Urine filtration membrane under a 4× objective, photographed by an automated digital microscope.
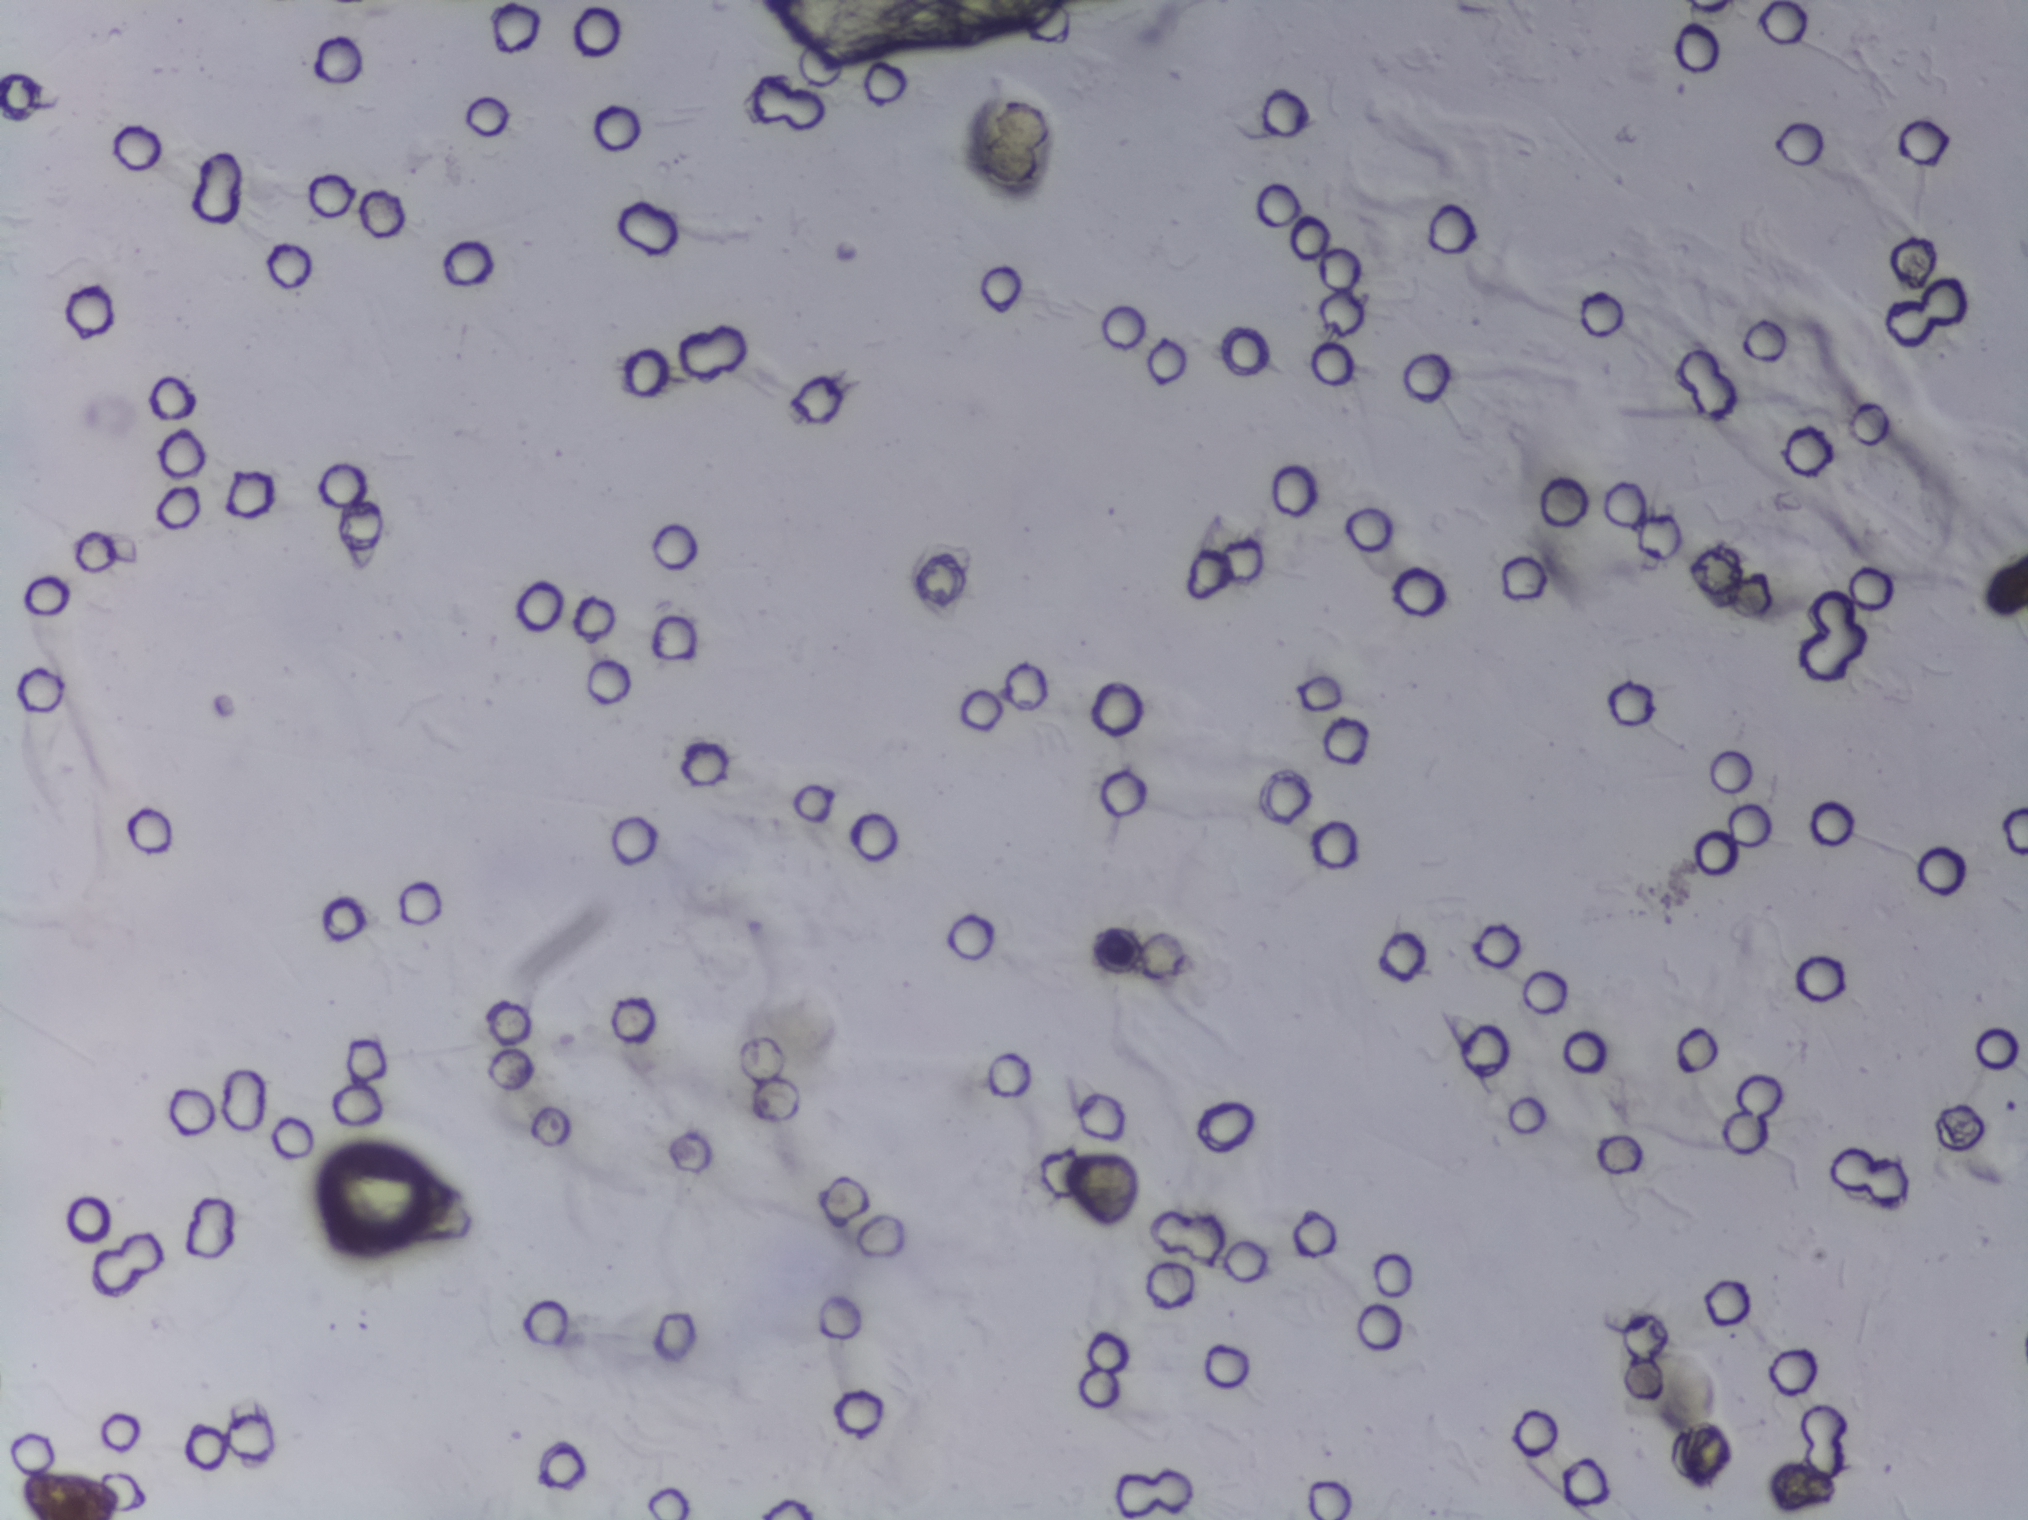
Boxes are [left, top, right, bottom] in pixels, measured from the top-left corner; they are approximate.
The expert annotation outlines Schistosoma eggs at [319, 1170, 468, 1235]. An outlined area can hold more than one egg.